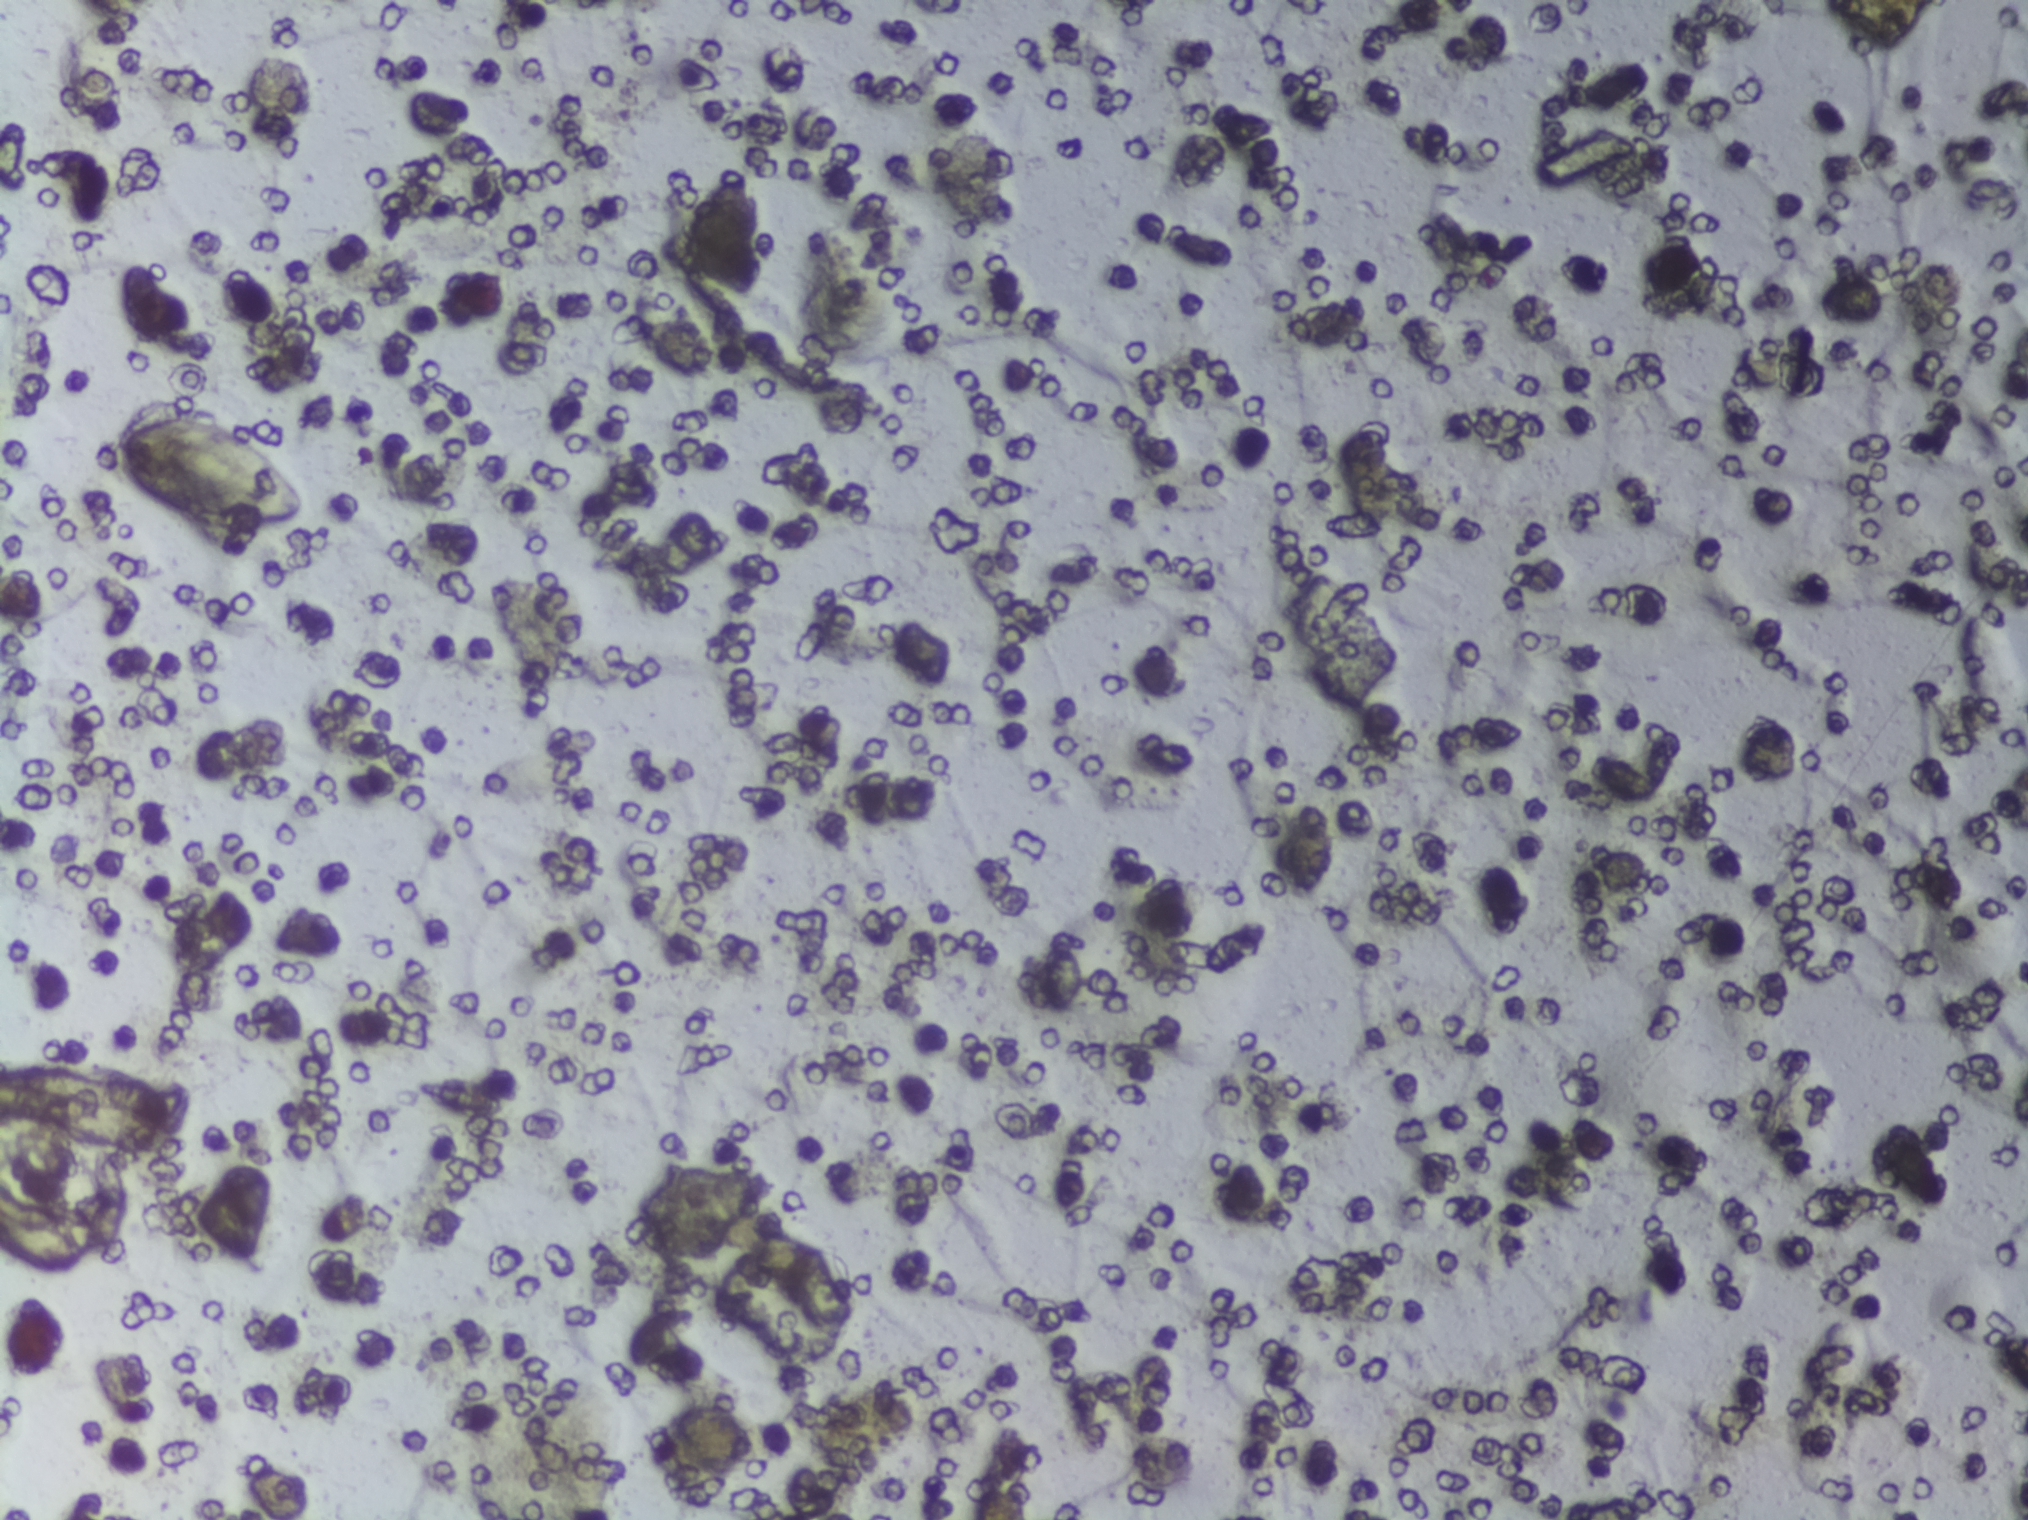
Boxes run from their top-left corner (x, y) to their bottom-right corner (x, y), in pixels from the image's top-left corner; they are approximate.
Findings: one area outlined as Schistosoma eggs. Location: (114, 414) to (309, 530). The marked pixels themselves, not the box around them, cover about 0.5% of the image. Eggs that touch can end up inside the same outlined area.
Photomicrograph of a urine filtration membrane, 4× objective.